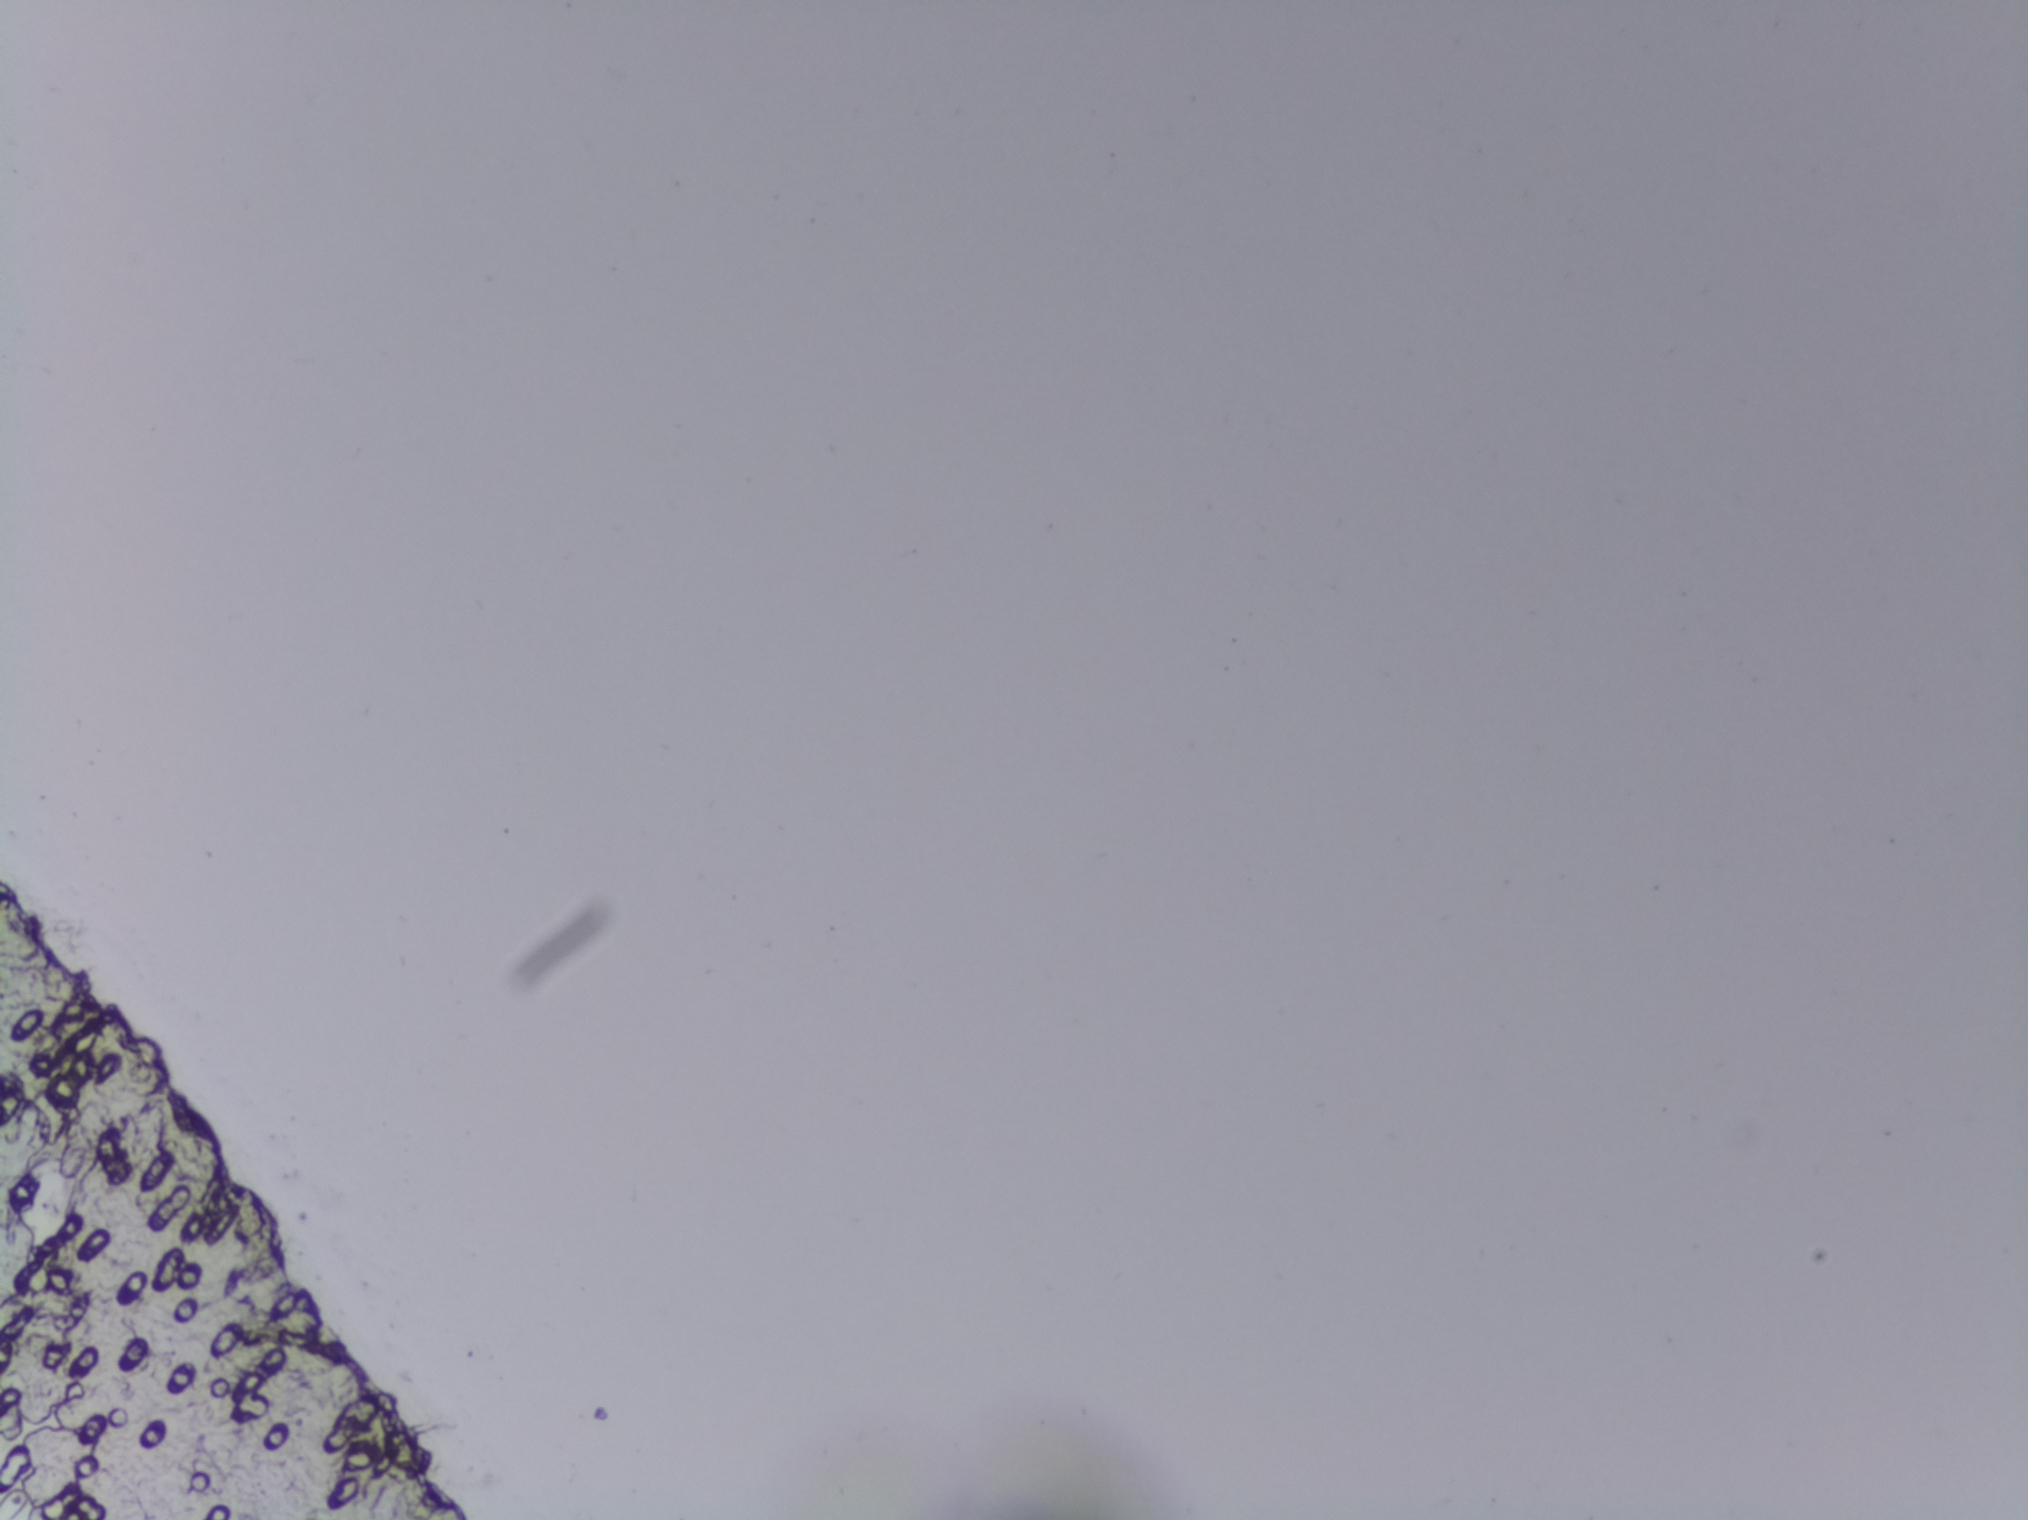
One field of view of a urine filter membrane, 4× objective, 2028 × 1520 pixels. The field of view is about 1.5 mm × 1.1 mm.
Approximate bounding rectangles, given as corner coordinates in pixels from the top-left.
The expert annotation marks no Schistosoma egg in this field of view.